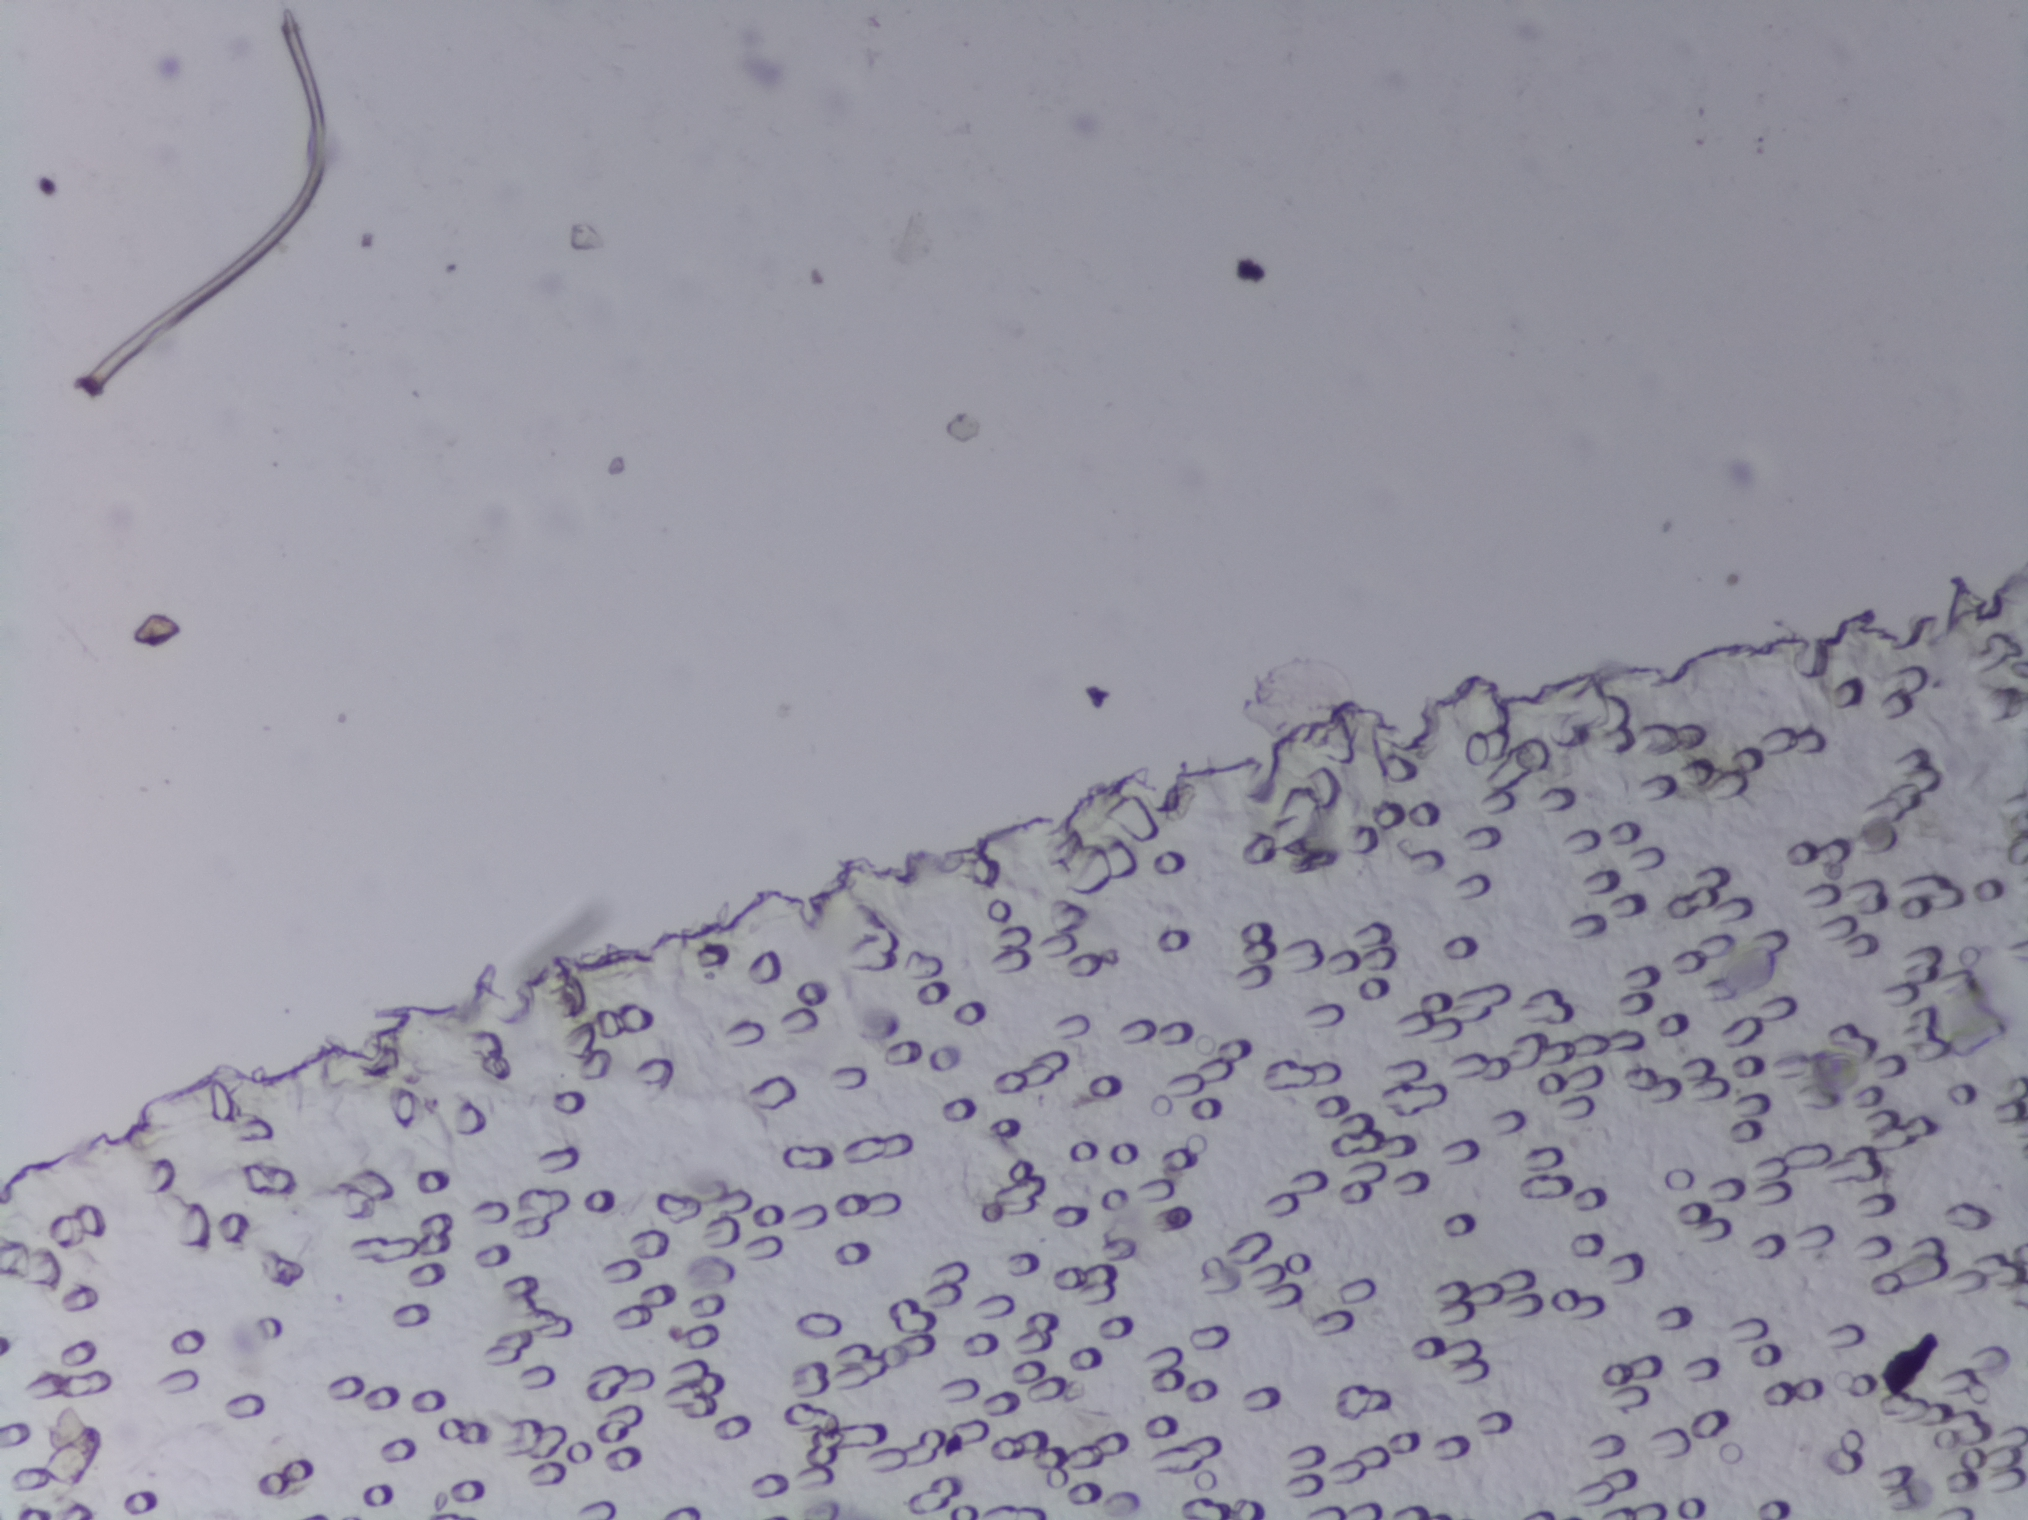
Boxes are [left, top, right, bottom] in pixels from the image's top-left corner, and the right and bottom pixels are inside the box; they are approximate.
The expert annotation outlines no Schistosoma egg in this image.
Urine filter membrane photographed through a 4× microscope objective.